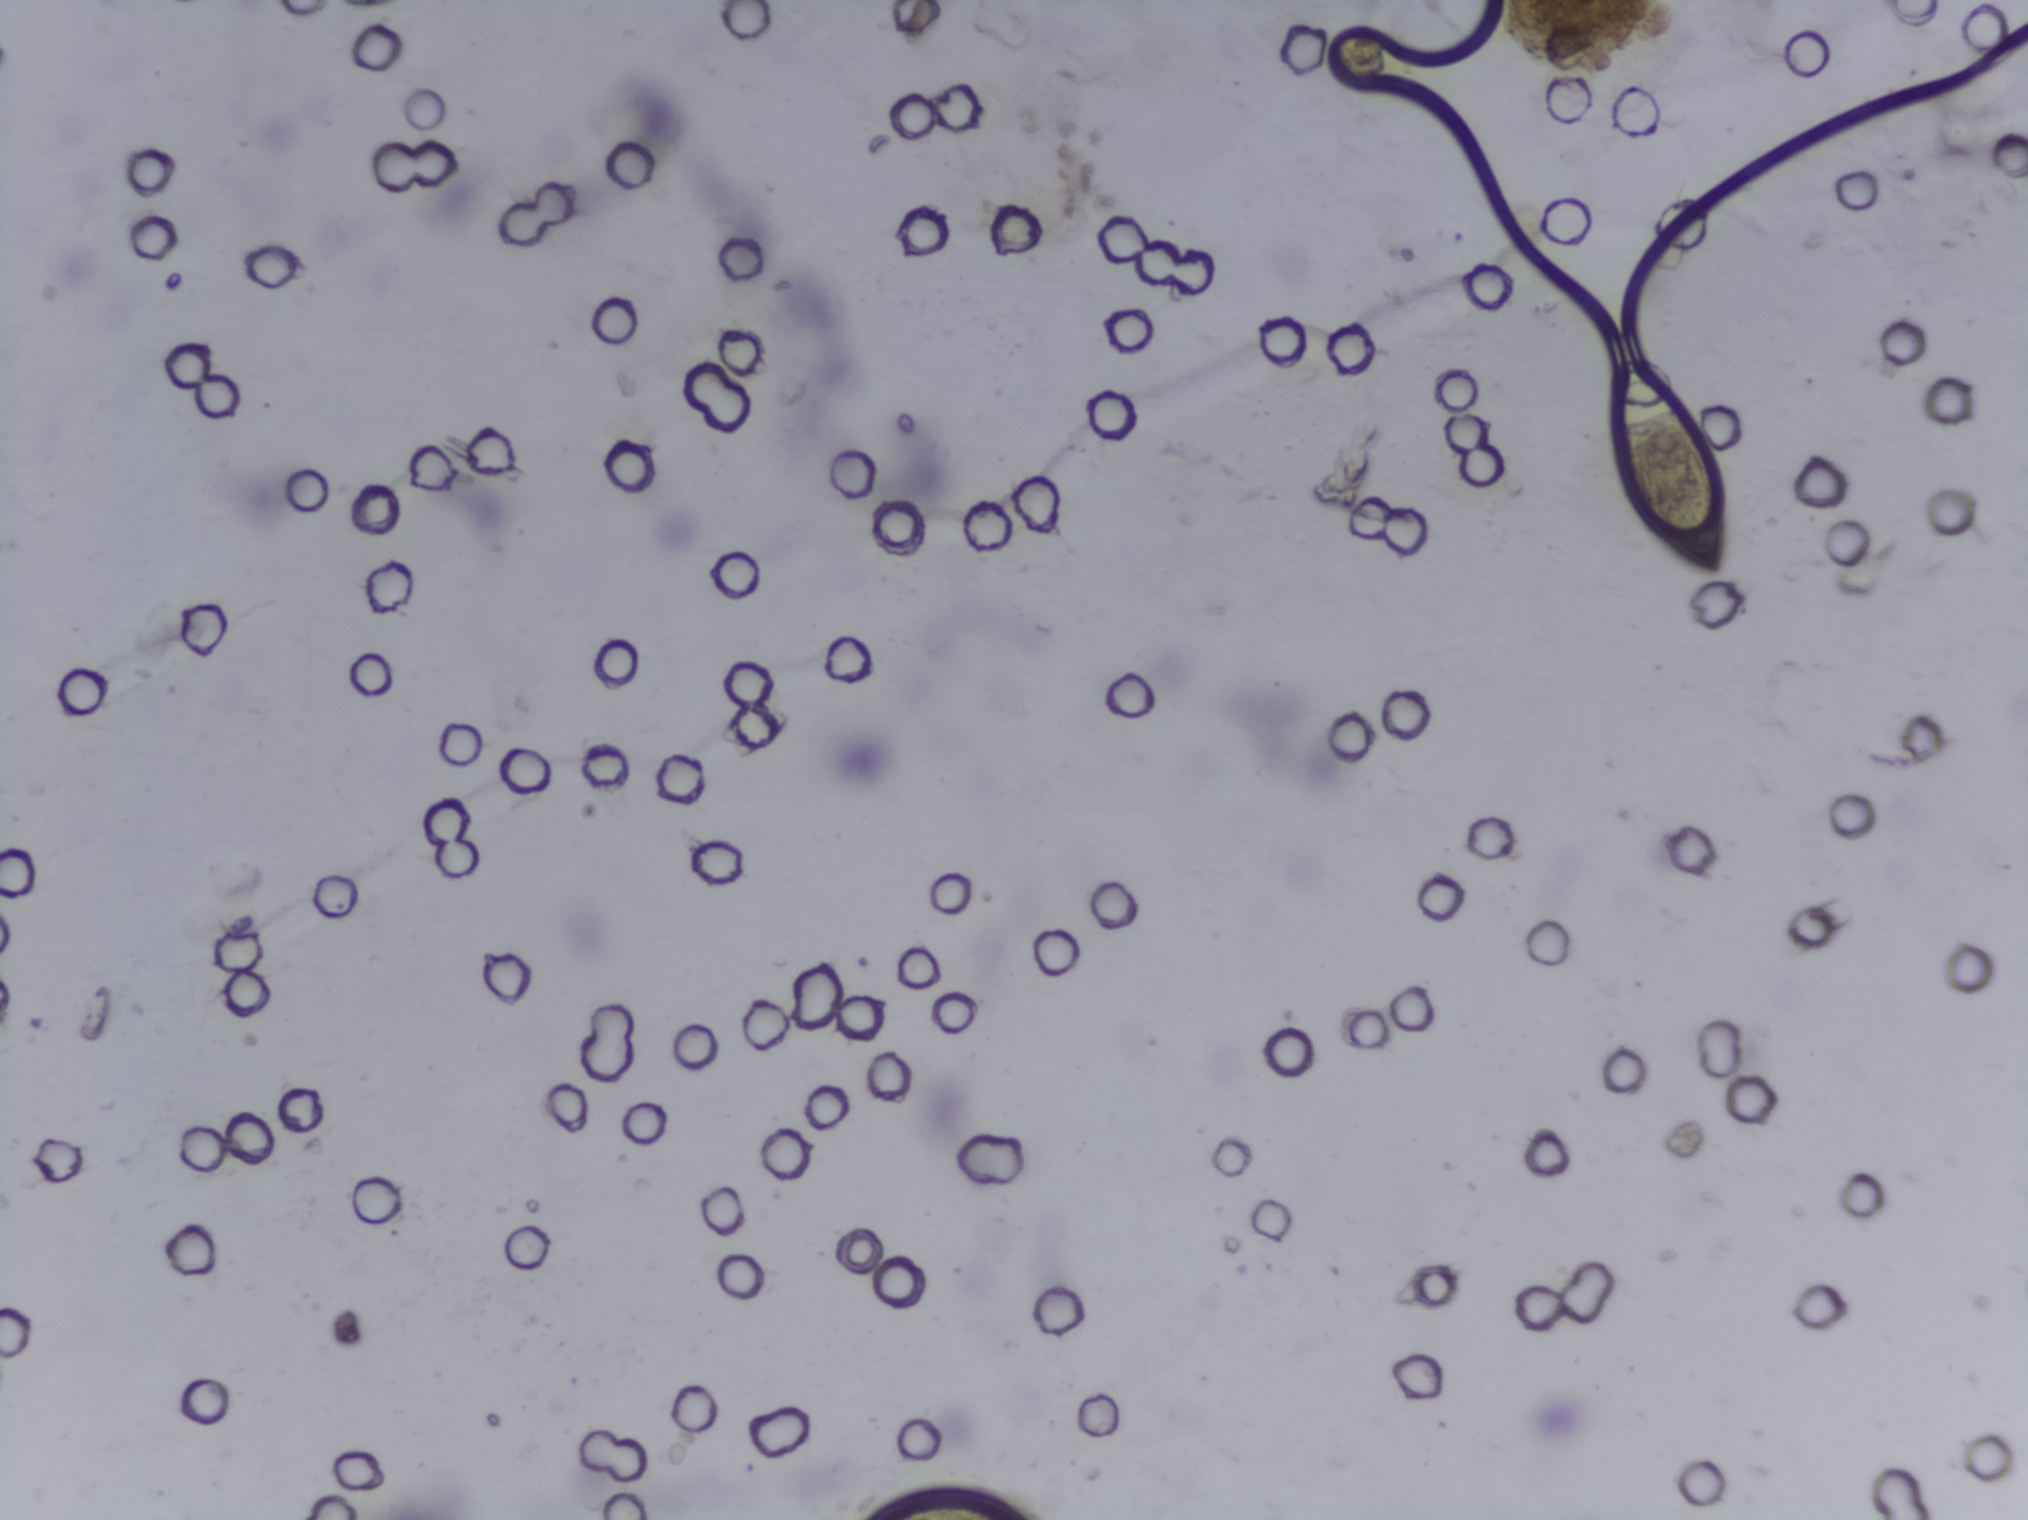
One field of view of a urine filter membrane, 4× objective, 2028 × 1520 pixels. Field of view: about 1.5 mm wide and 1.1 mm high.
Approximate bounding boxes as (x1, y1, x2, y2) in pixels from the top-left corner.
Schistosoma eggs are outlined in one area of this image: (1601, 354, 1729, 583). A single outlined area may contain several eggs. Any one outlined egg may, rarely, be S. mansoni rather than S. haematobium.